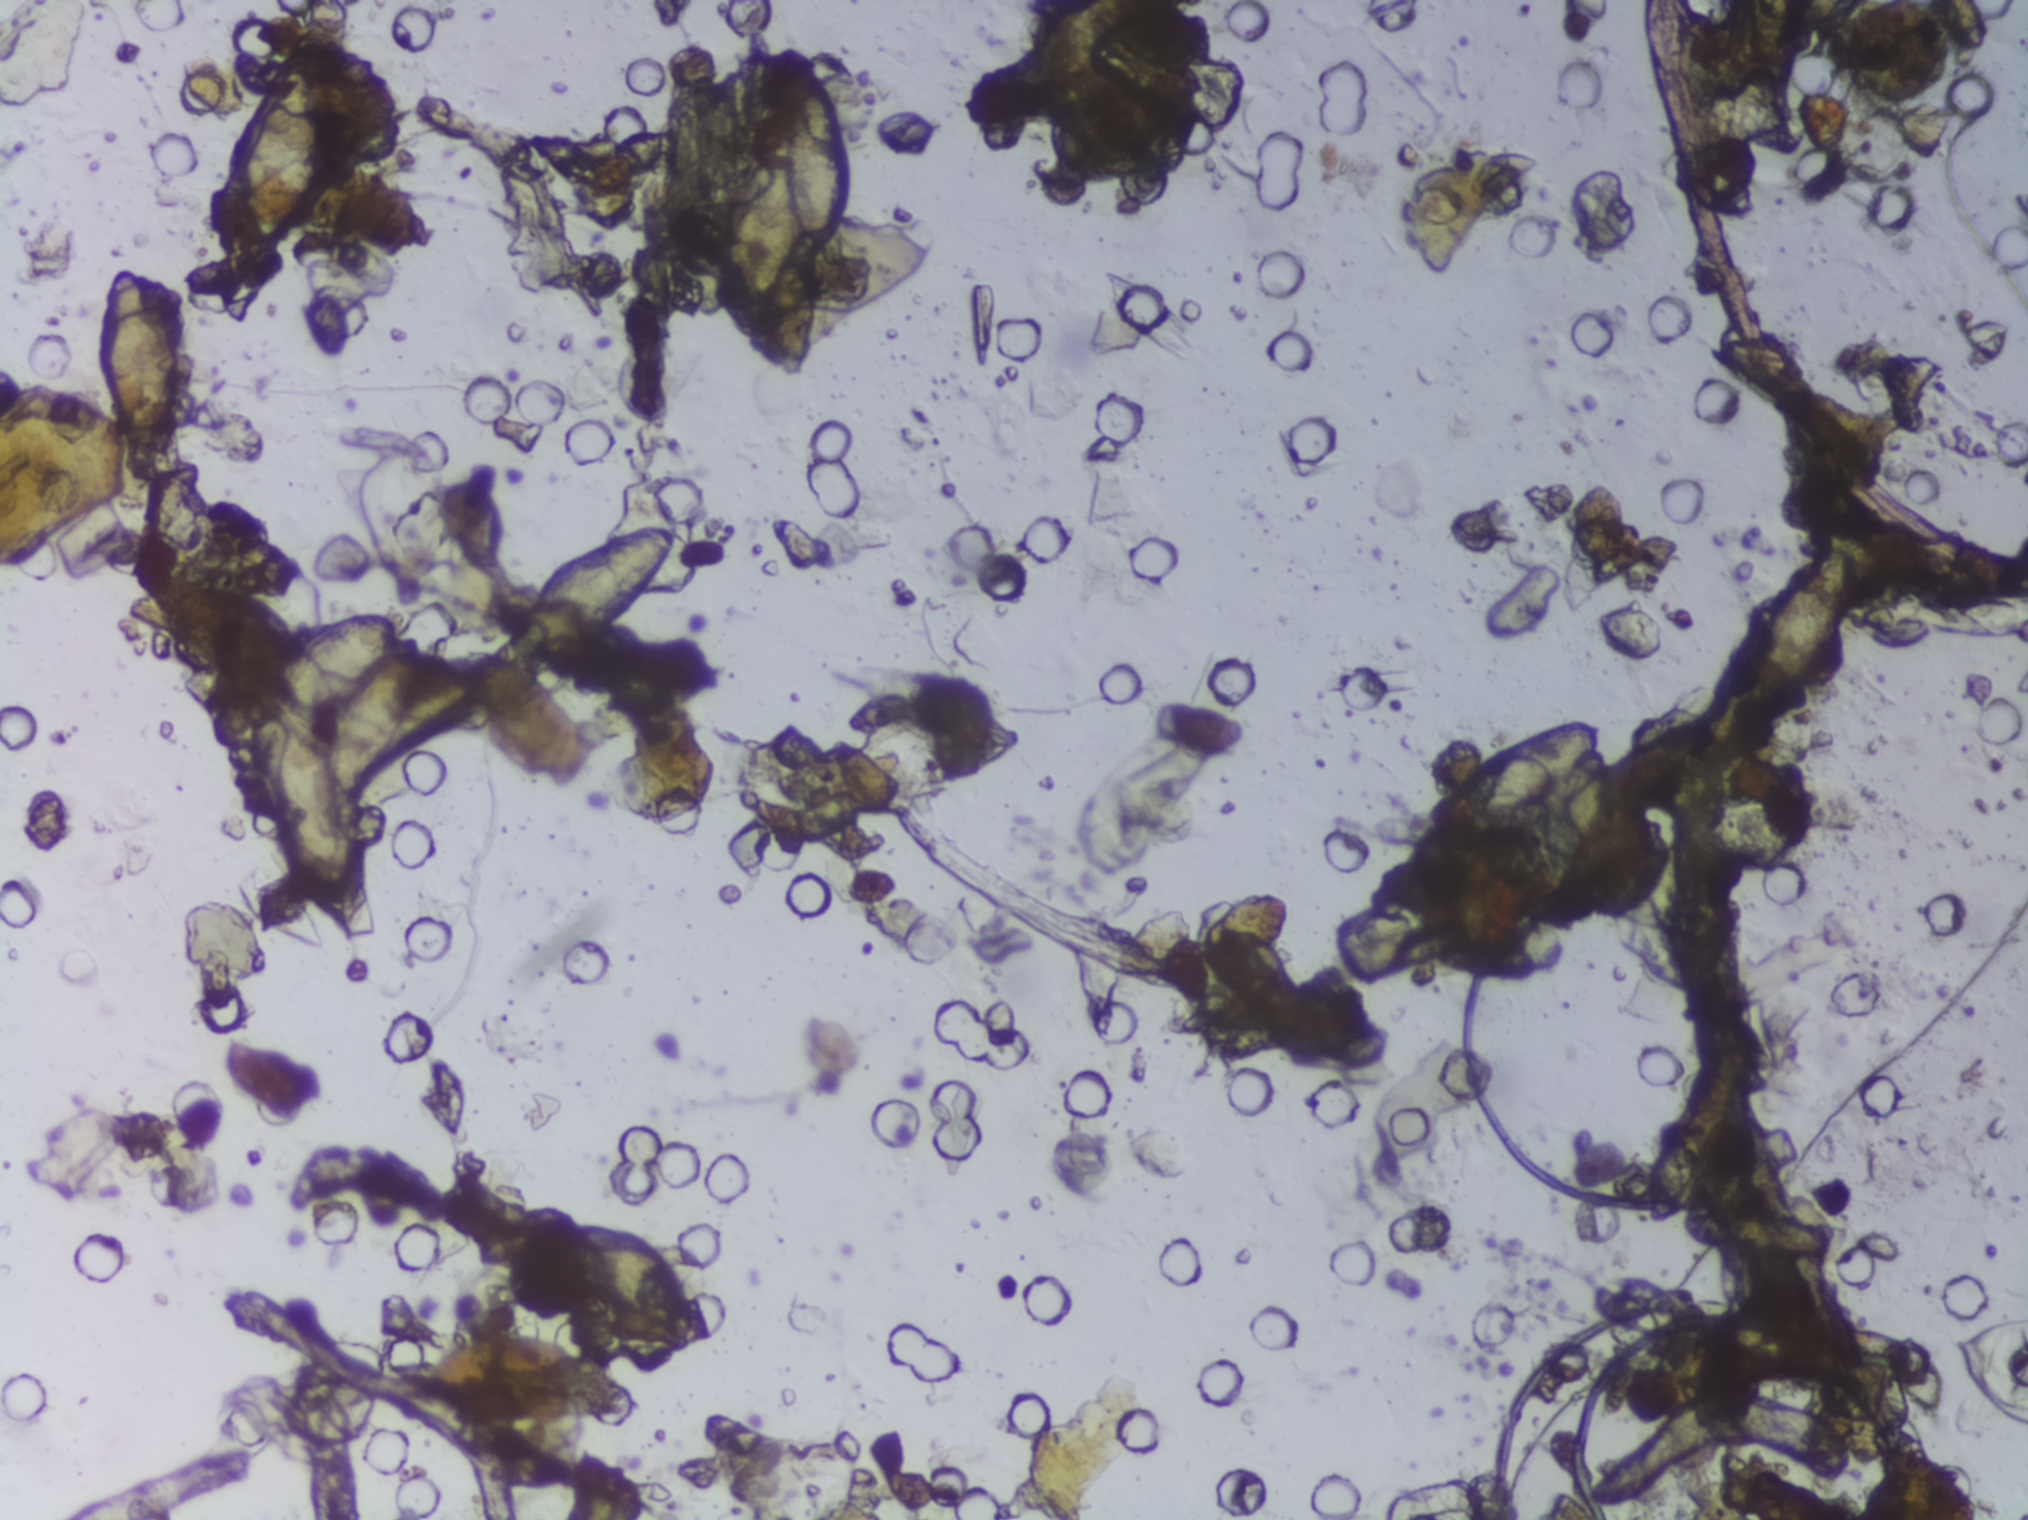
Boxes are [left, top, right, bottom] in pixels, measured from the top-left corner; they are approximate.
Findings: ten areas outlined as Schistosoma eggs. Locations, left to right: [94, 257, 193, 476]; [212, 610, 398, 914]; [217, 45, 332, 260]; [513, 513, 681, 646]; [541, 1213, 715, 1364]; [724, 52, 858, 329]; [1427, 717, 1611, 826]; [1757, 547, 1858, 702]; [1929, 0, 1990, 52] (reaching the top edge of the frame); [1953, 1313, 2027, 1424] (reaching the right edge of the frame). Eggs that touch can end up inside the same outlined area.
Photograph from an automated digital microscope: urine filter membrane, 4× objective.